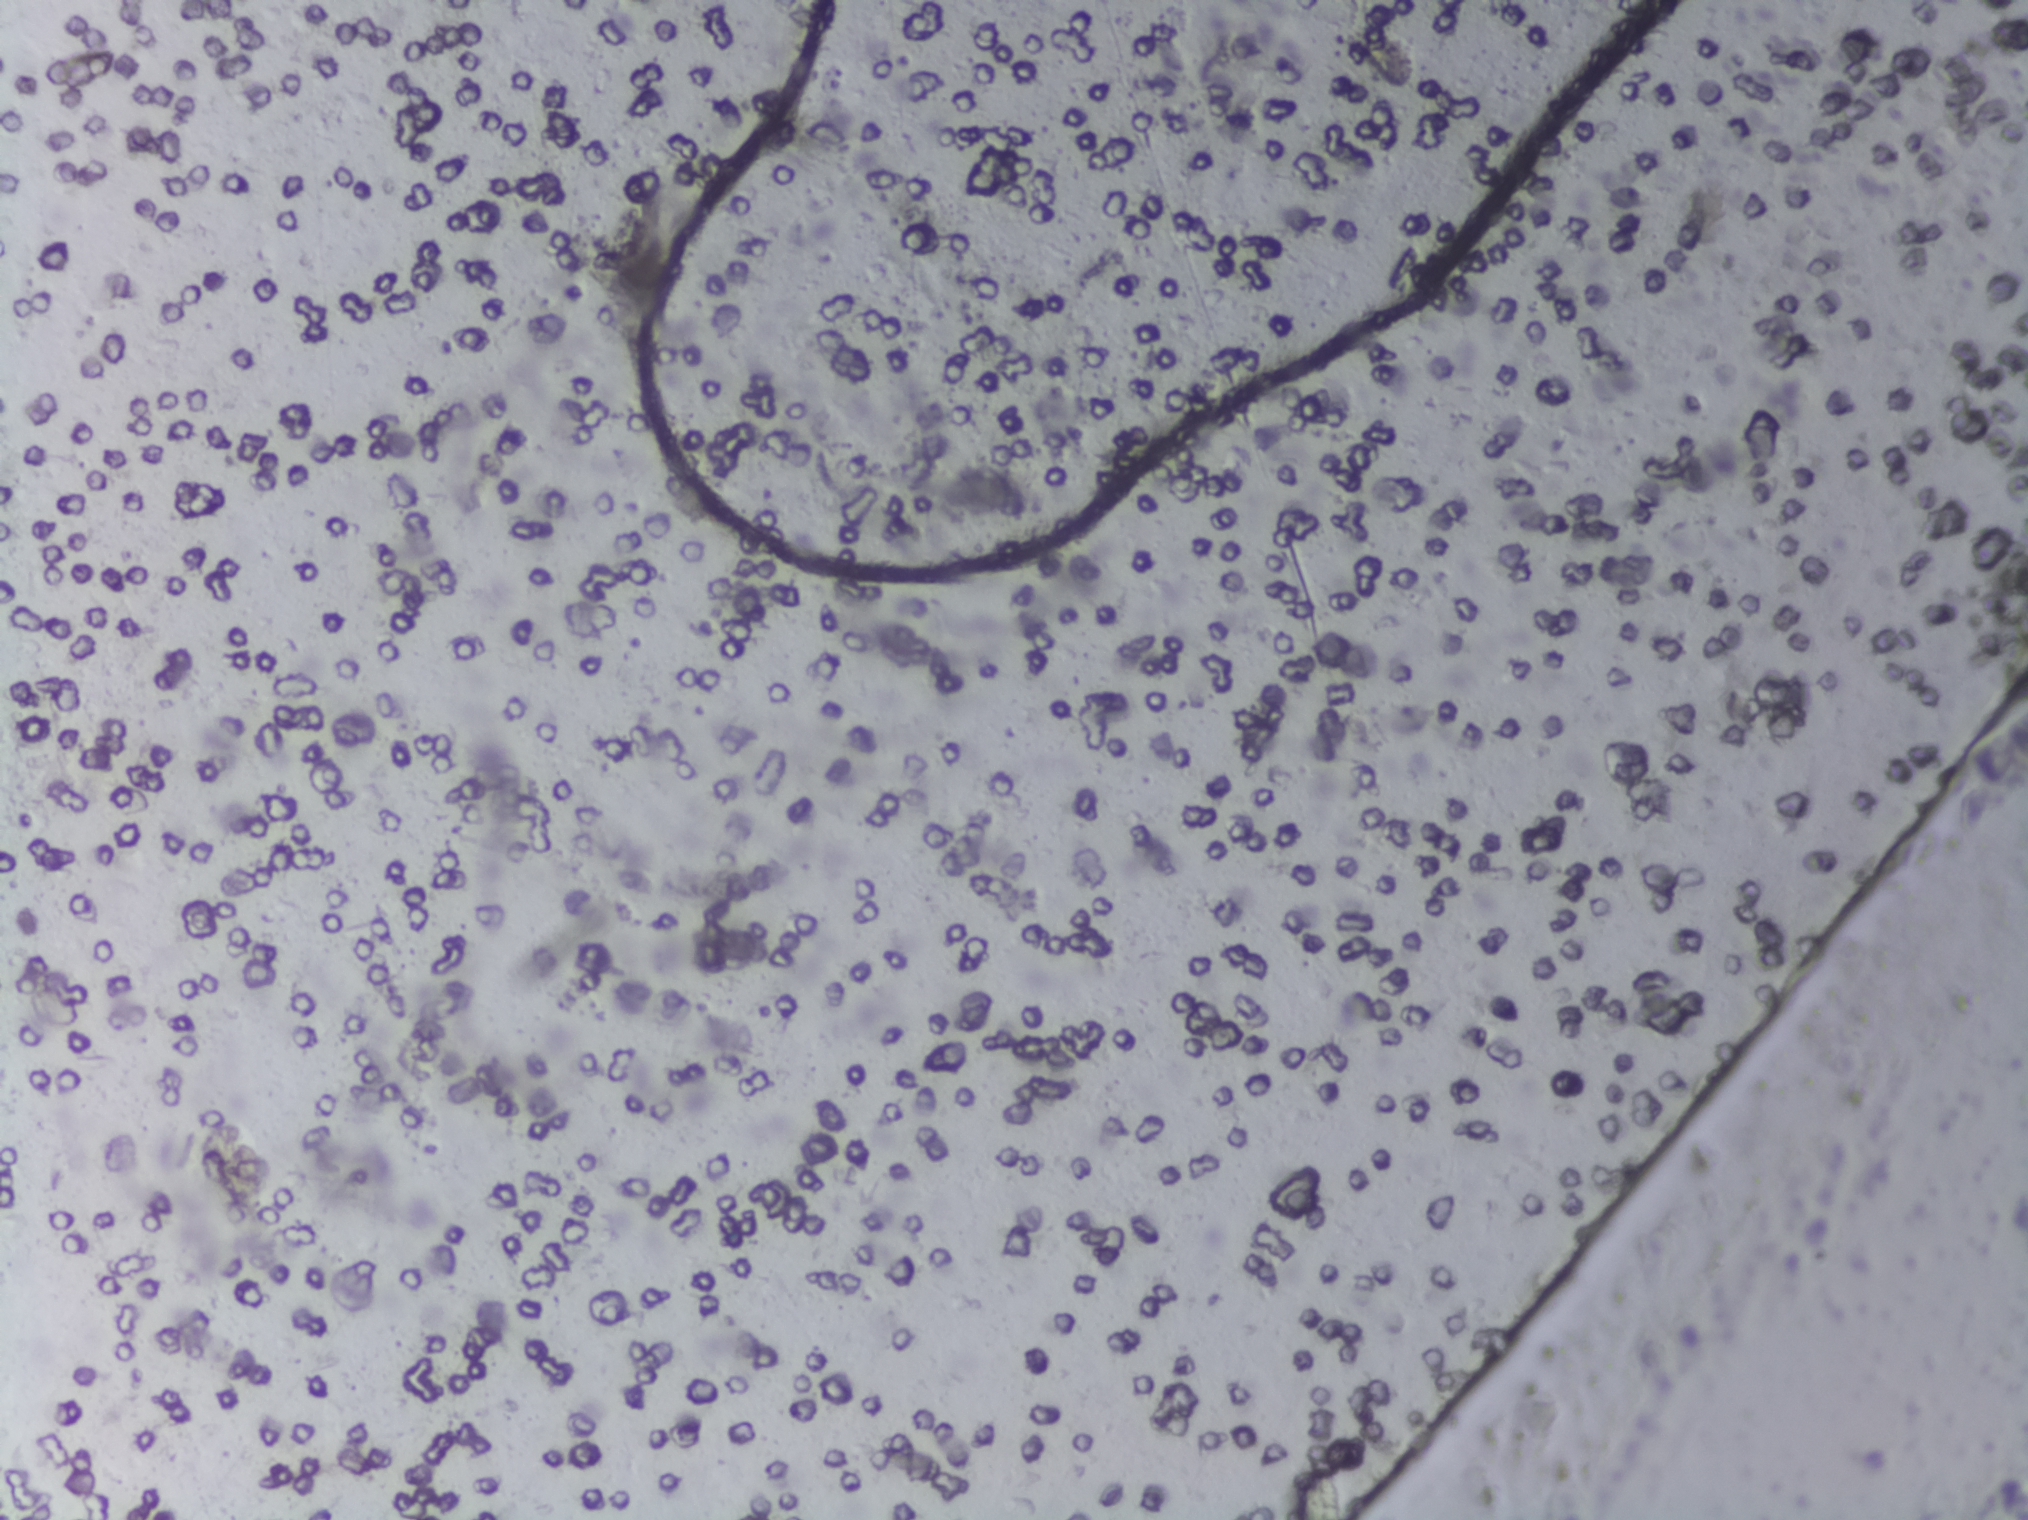
Photograph from an automated digital microscope: urine filter membrane, 4× objective.
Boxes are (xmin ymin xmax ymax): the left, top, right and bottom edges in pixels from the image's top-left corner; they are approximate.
The expert annotation outlines no Schistosoma egg in this image.